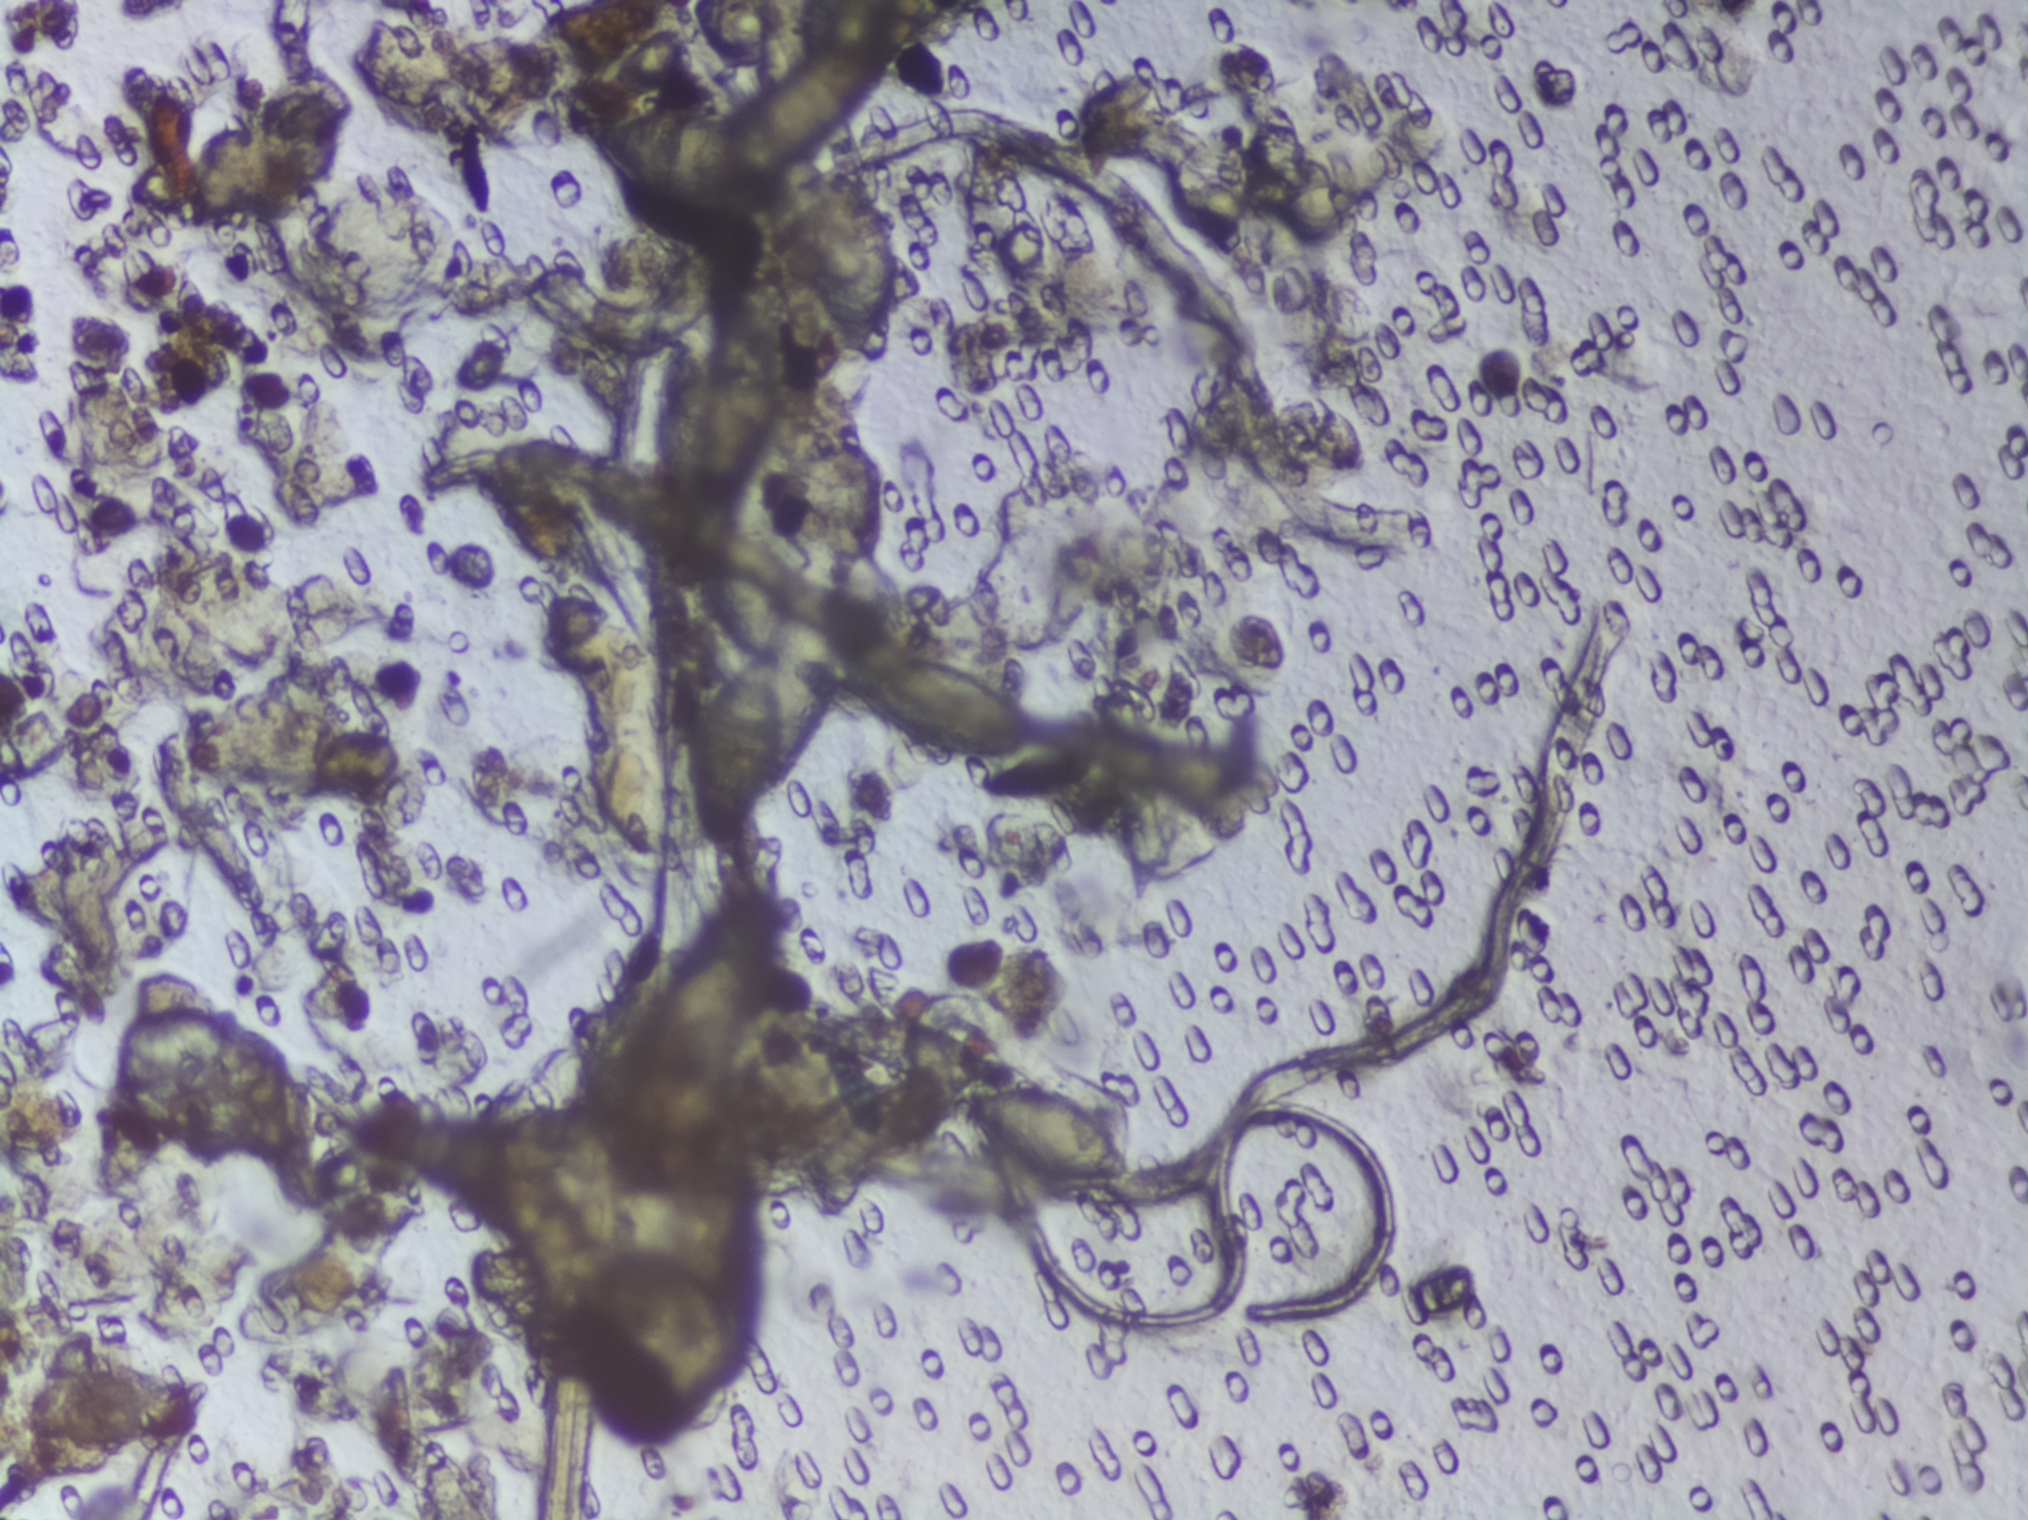
Photomicrograph of a urine filtration membrane, 4× objective. Field of view: about 1.5 mm wide and 1.1 mm high.
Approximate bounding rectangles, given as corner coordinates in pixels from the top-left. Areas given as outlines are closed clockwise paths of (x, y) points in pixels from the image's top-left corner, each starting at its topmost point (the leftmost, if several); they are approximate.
Schistosoma eggs, outlined areas: outline (809, 0), (897, 0), (889, 41), (894, 70), (887, 87), (814, 152), (824, 166), (853, 165), (866, 175), (897, 246), (898, 304), (881, 341), (862, 354), (848, 353), (815, 320), (798, 259), (780, 238), (772, 214), (694, 223), (656, 216), (607, 175), (587, 140), (588, 127), (648, 105), (722, 107), (739, 119), (761, 80), (818, 43) (eggs clustered together; reaching the top edge of the frame); box (x1=641, y1=886, x2=793, y2=1144); outline (767, 264), (779, 264), (788, 274), (796, 320), (792, 392), (761, 457), (772, 468), (779, 496), (782, 581), (803, 560), (833, 561), (841, 577), (848, 656), (924, 652), (981, 670), (1027, 703), (1039, 739), (1031, 754), (977, 762), (867, 716), (840, 697), (826, 741), (798, 784), (737, 851), (716, 854), (688, 821), (687, 716), (694, 718), (721, 674), (747, 650), (716, 620), (702, 556), (665, 498), (648, 448), (645, 393), (658, 329), (672, 325), (701, 362), (727, 288) (eggs clustered together); box (x1=958, y1=1083, x2=1134, y2=1184). A single outlined area may contain several eggs.